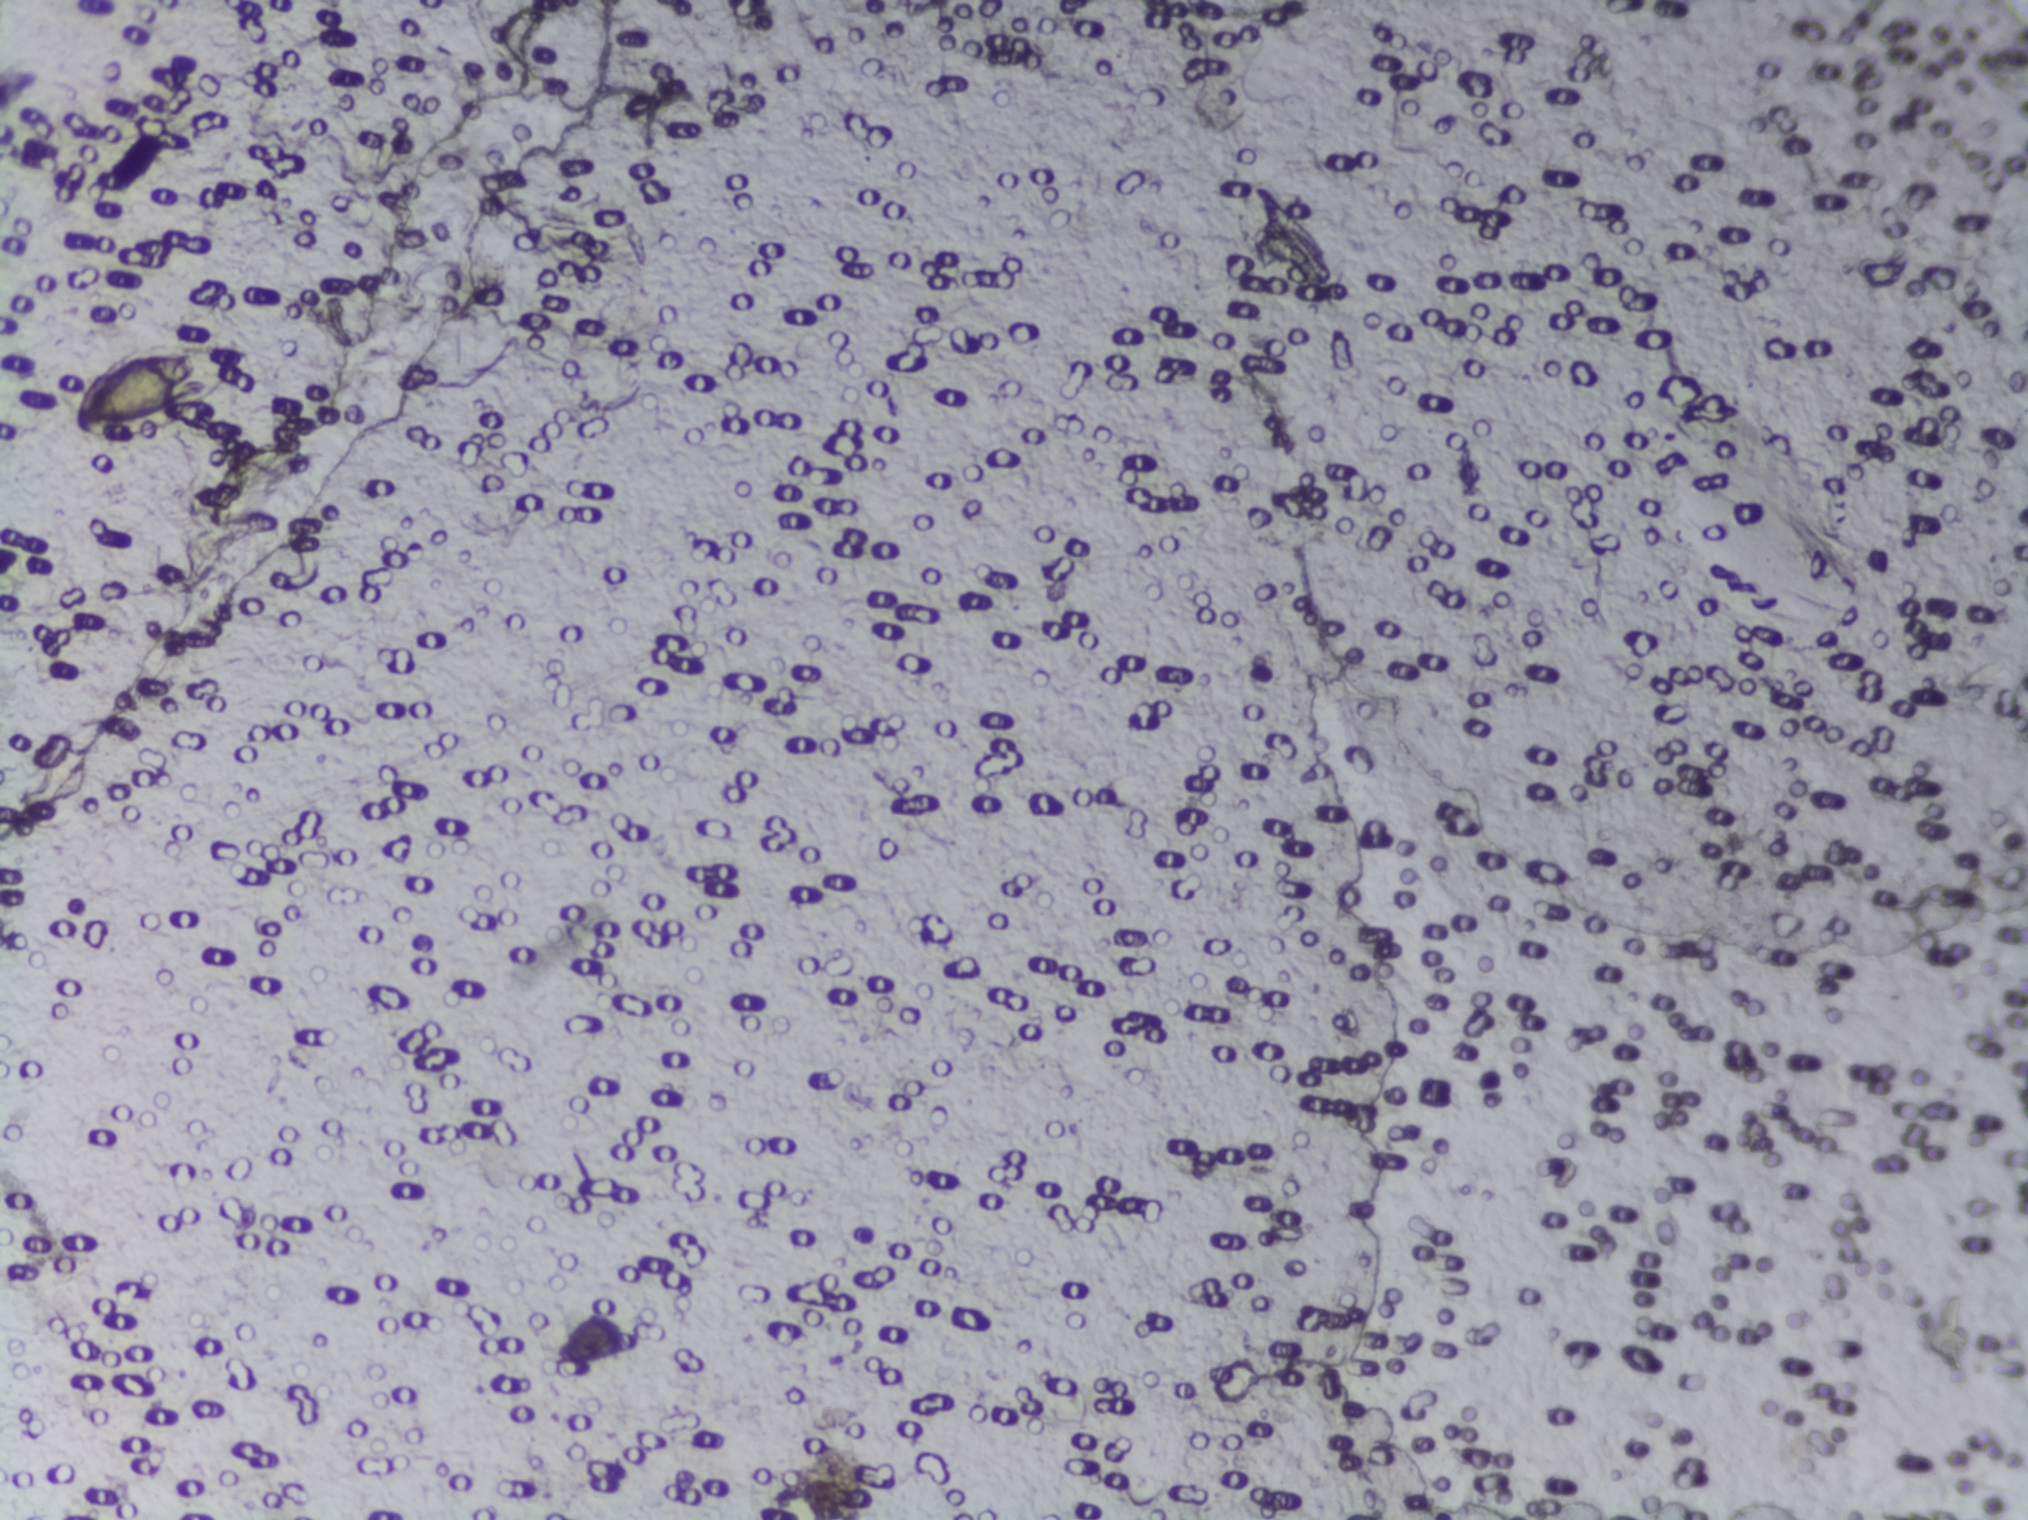
Photomicrograph of a urine filtration membrane, 4× objective. Field of view: about 1.5 mm wide and 1.1 mm high.
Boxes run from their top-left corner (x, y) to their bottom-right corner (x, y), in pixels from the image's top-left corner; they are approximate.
Areas outlined as Schistosoma eggs: (71, 341) to (246, 442). The marked pixels themselves, not the box around them, cover about 0.4% of the image. A single outlined area may contain several eggs. Any one outlined egg may, rarely, be S. mansoni rather than S. haematobium.